Photograph from an automated digital microscope: urine filter membrane, 4× objective.
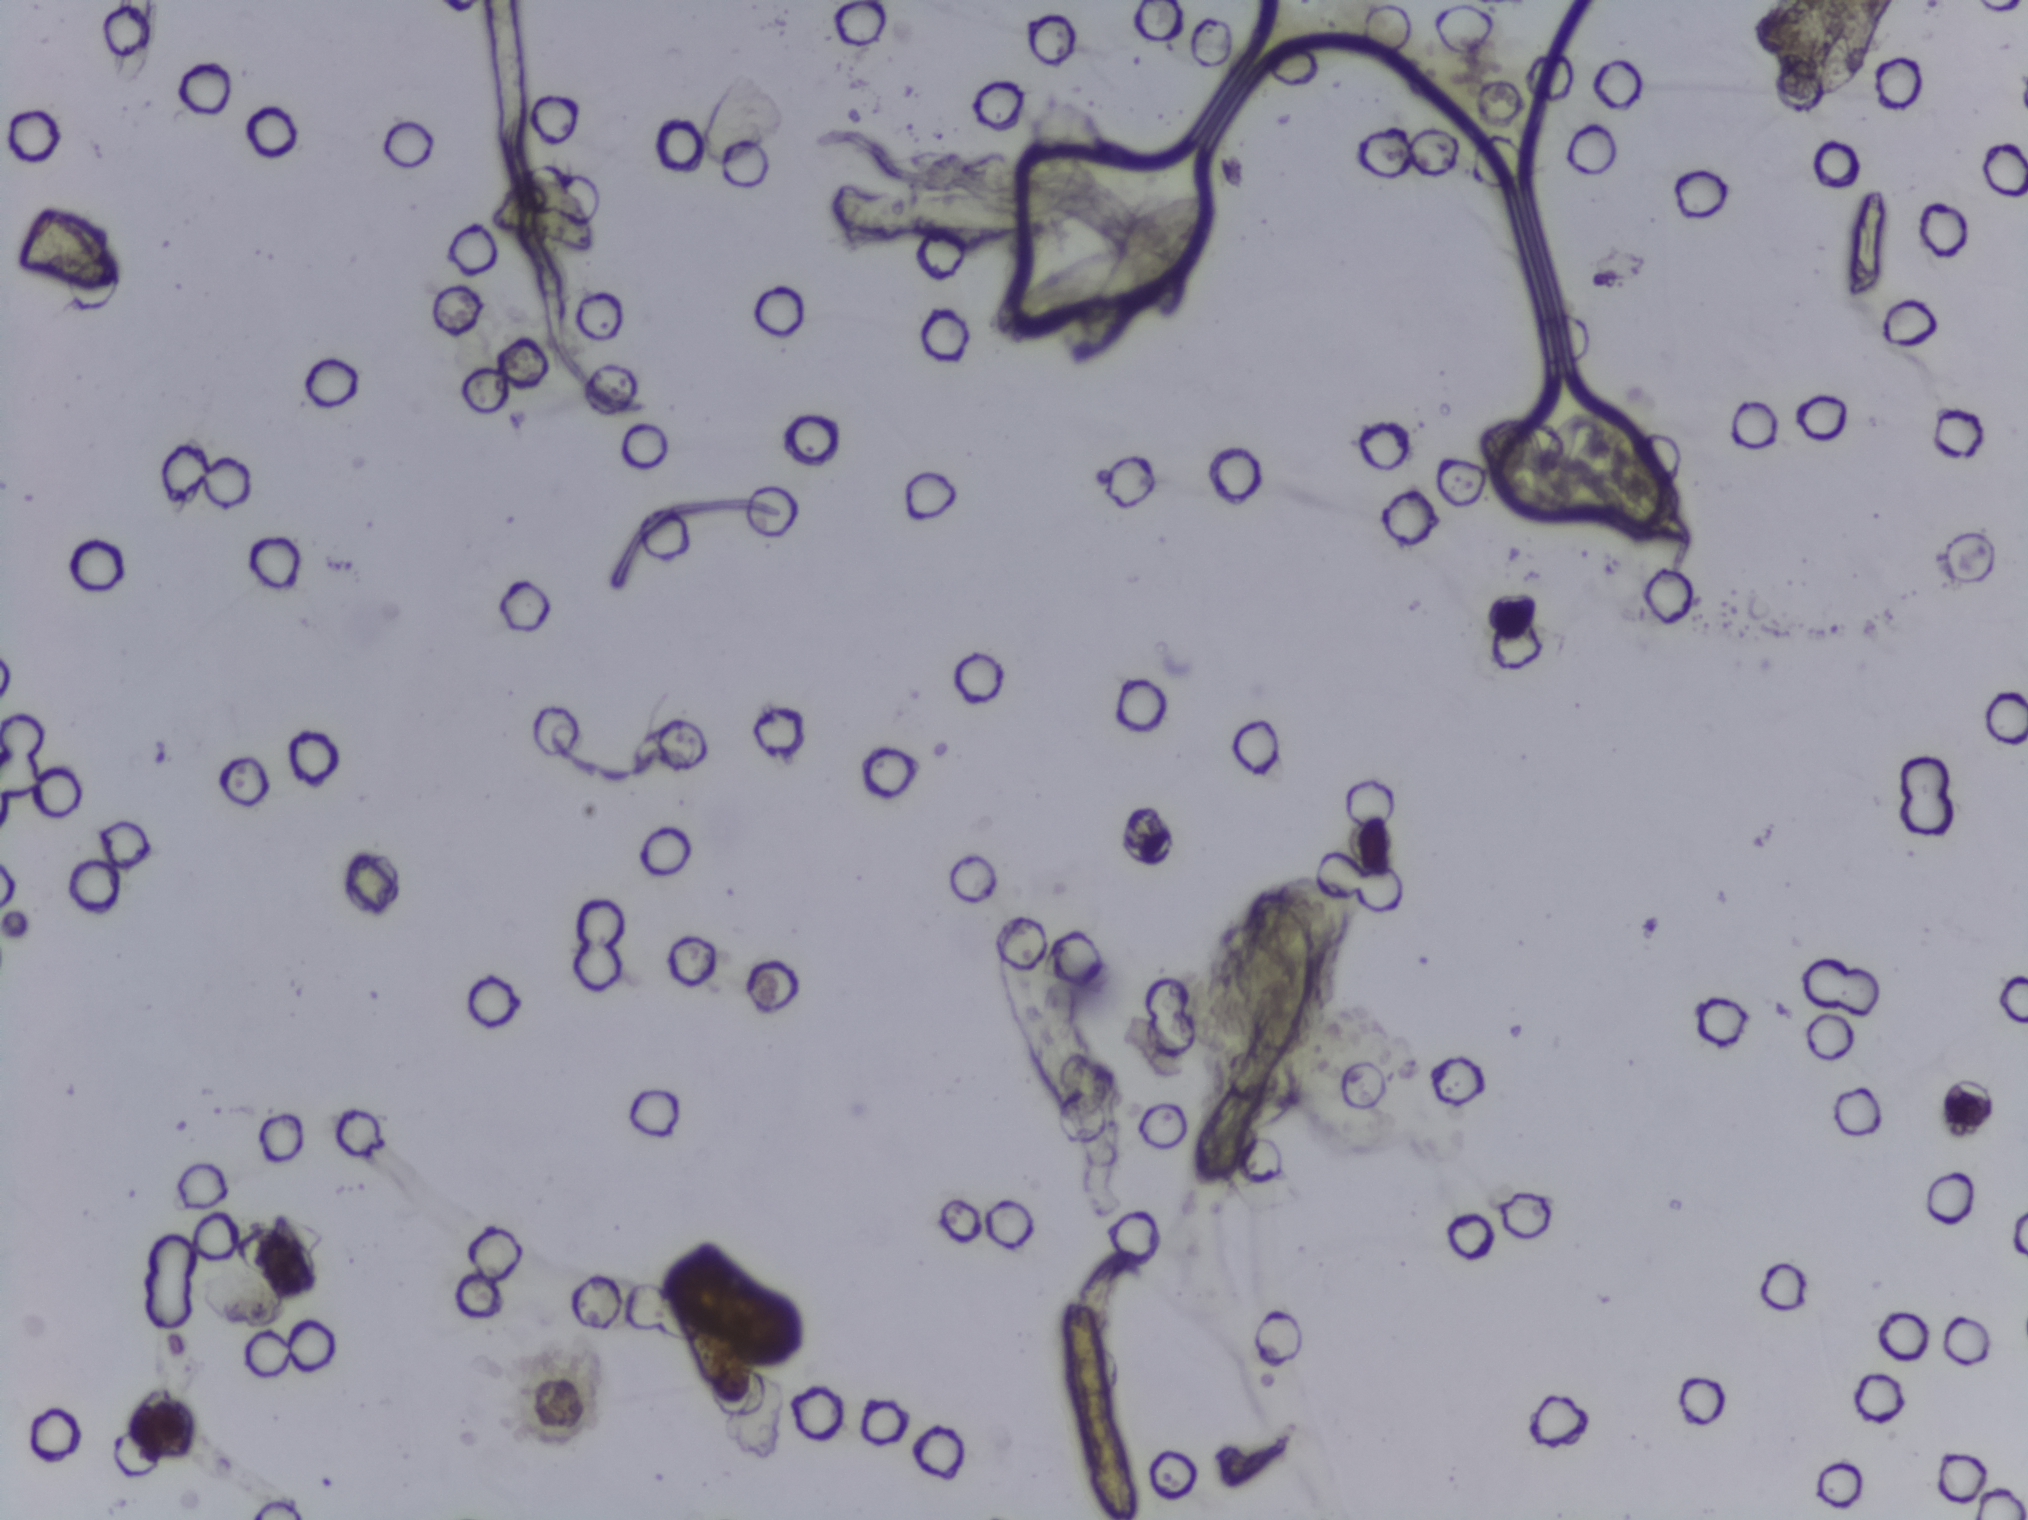
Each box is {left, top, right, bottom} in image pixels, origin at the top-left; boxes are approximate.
No Schistosoma egg is outlined in this image's expert annotation.